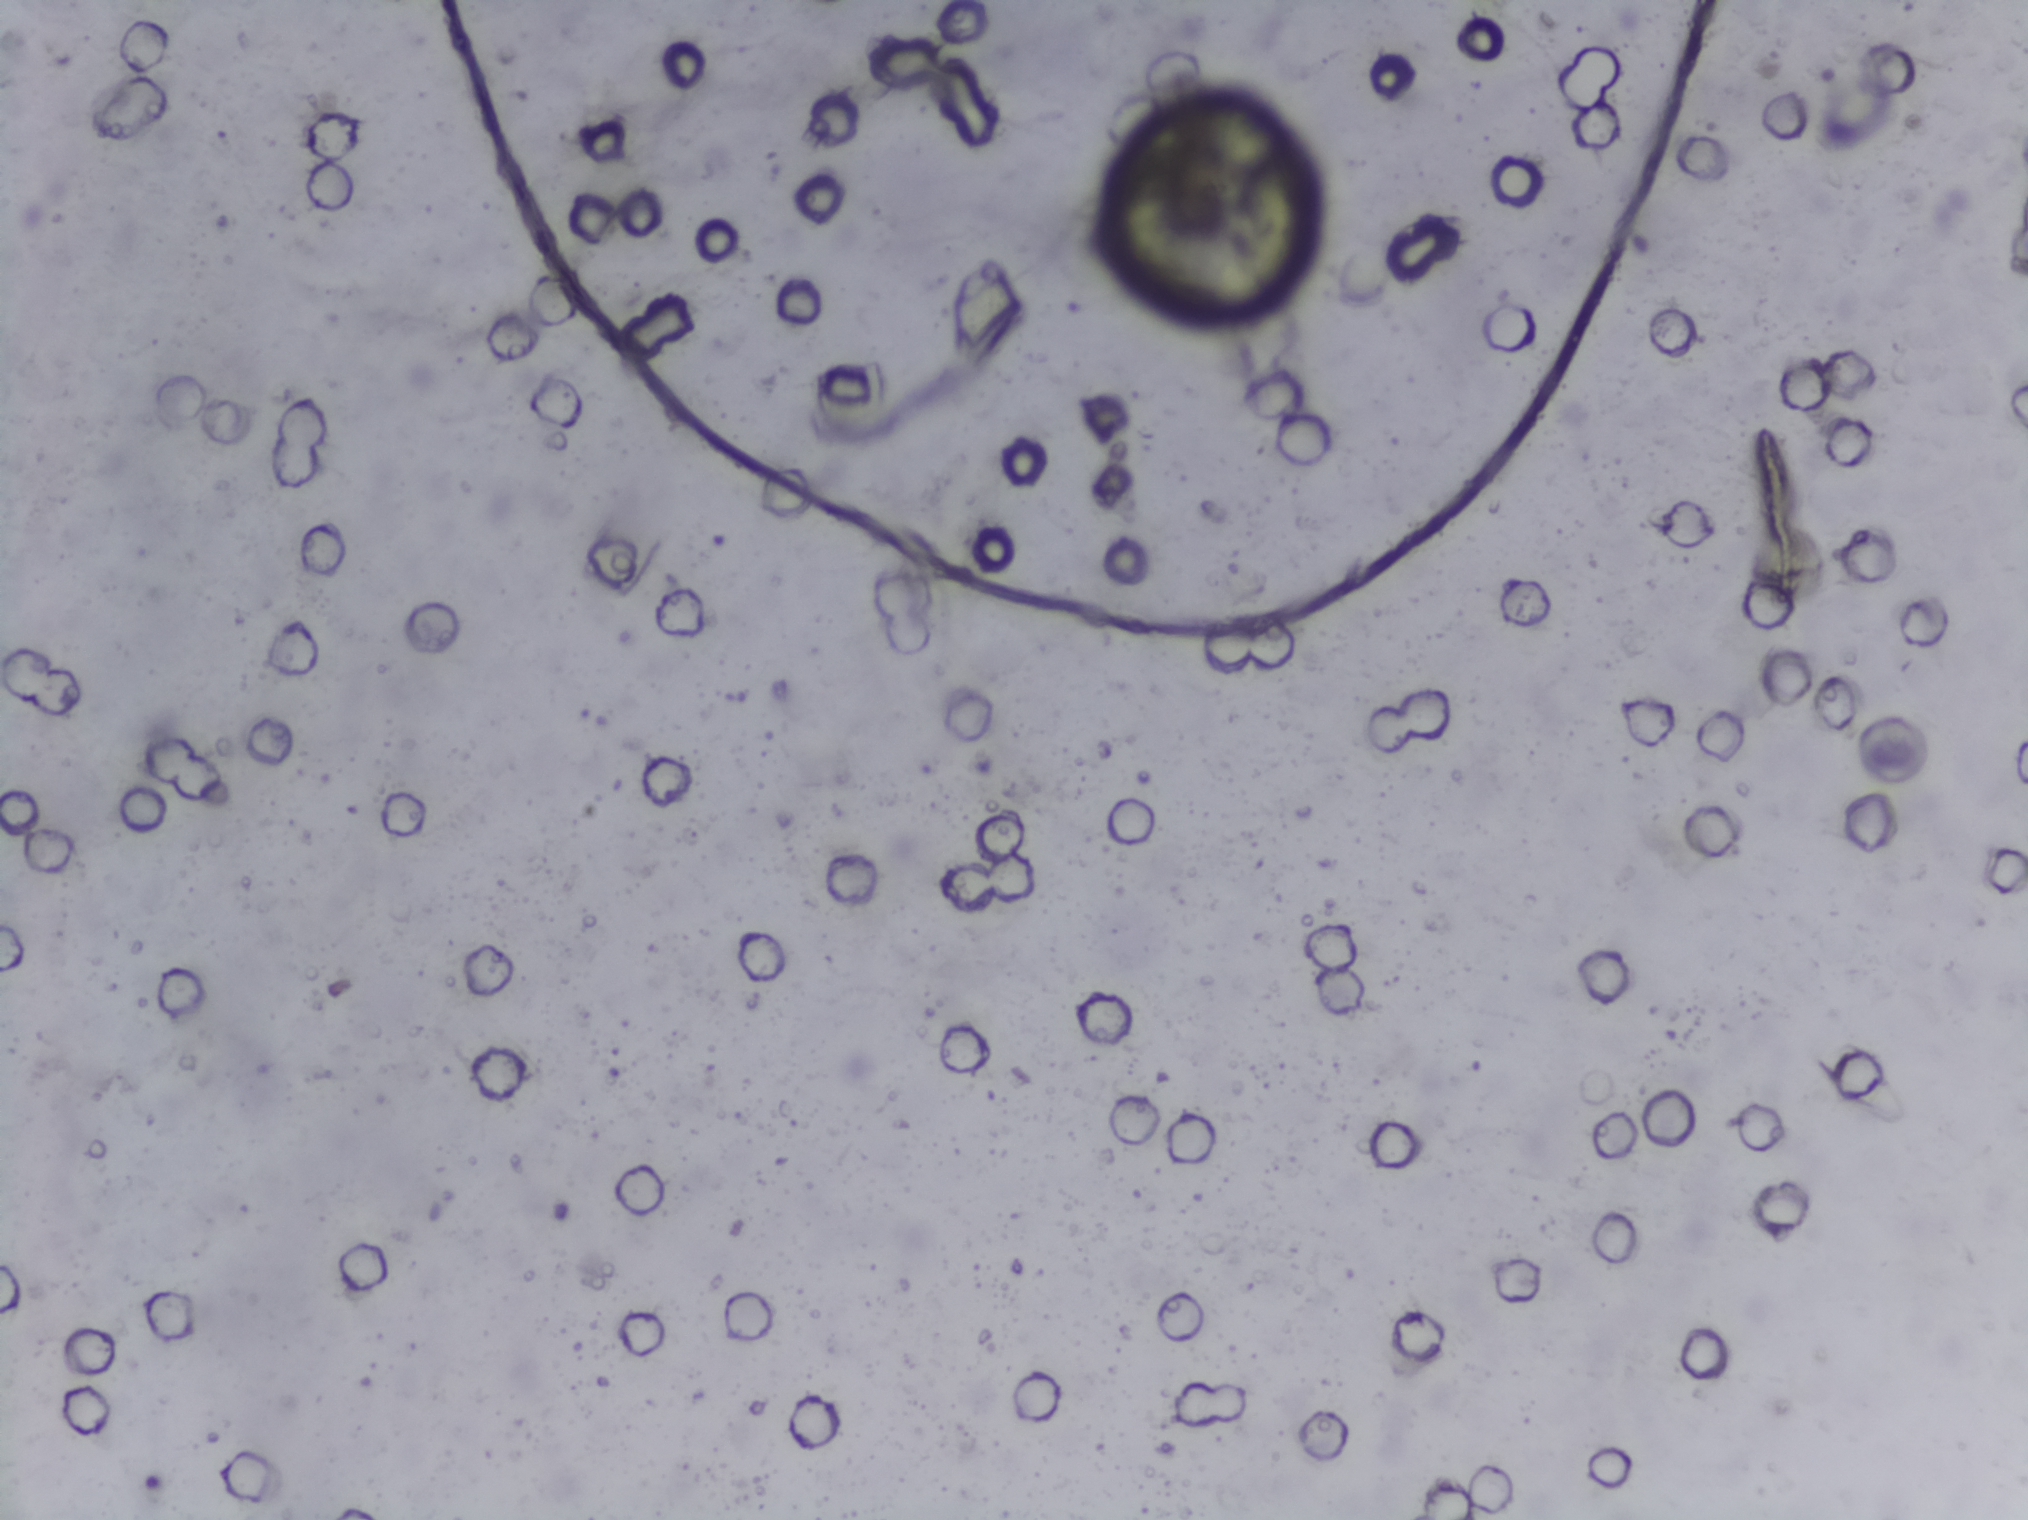
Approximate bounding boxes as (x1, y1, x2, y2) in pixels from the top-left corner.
Schistosoma eggs: none outlined.
Urine filtration membrane under a 4× objective, photographed by an automated digital microscope.